Photograph from an automated digital microscope: urine filter membrane, 4× objective.
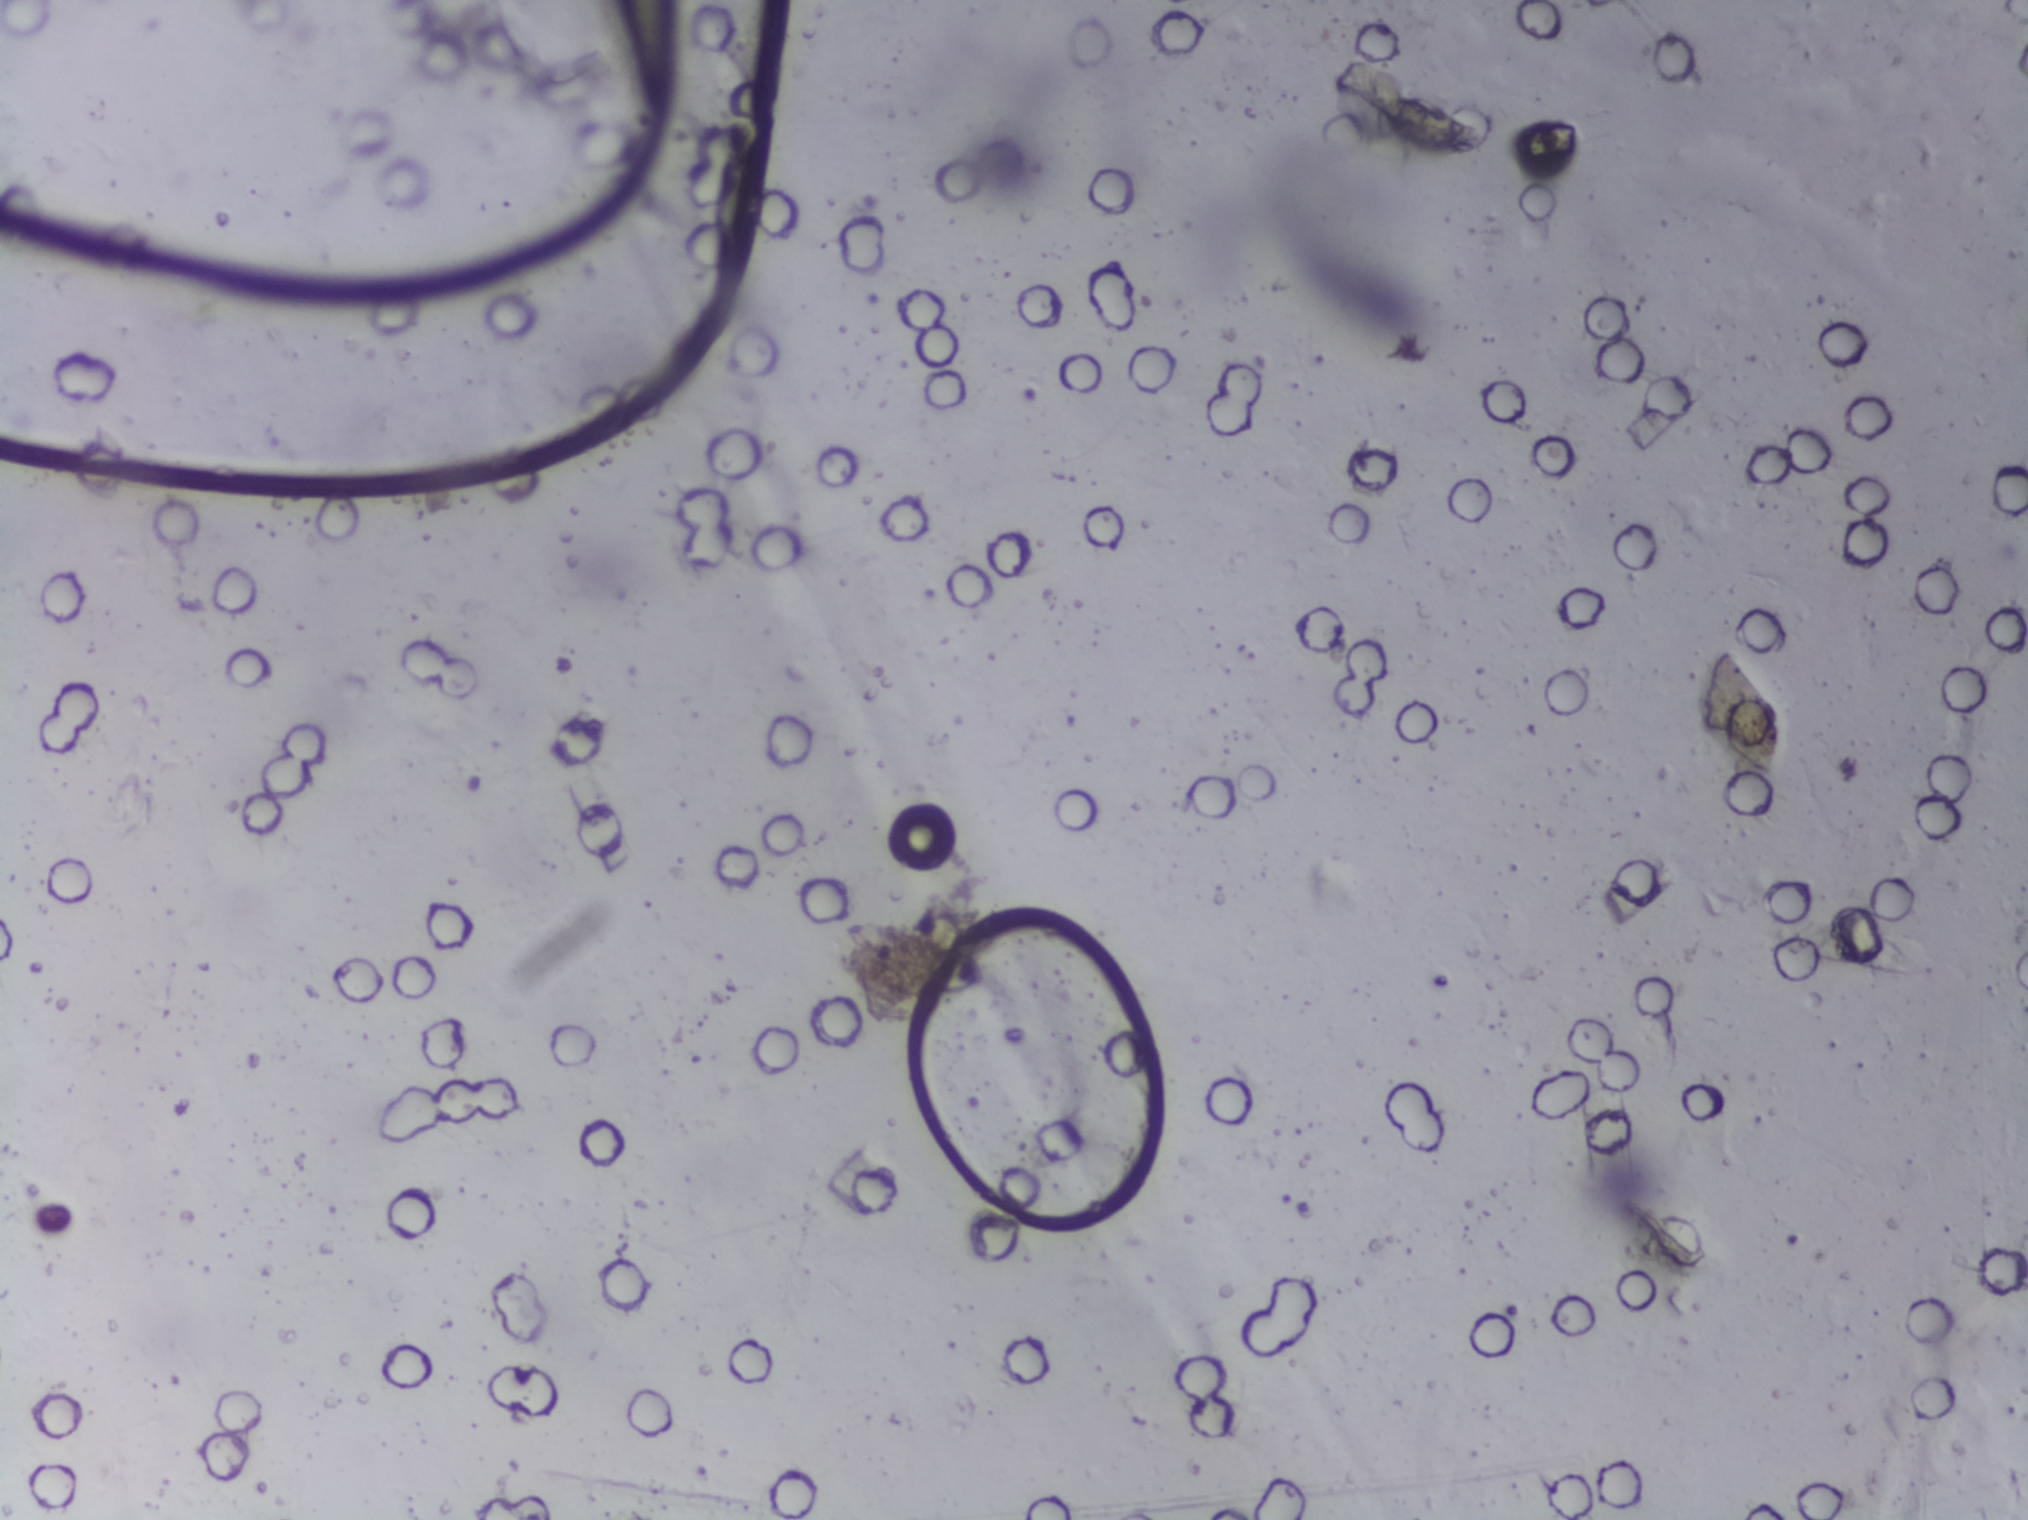
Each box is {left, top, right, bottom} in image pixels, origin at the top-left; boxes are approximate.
The expert annotation marks no Schistosoma egg in this field of view.